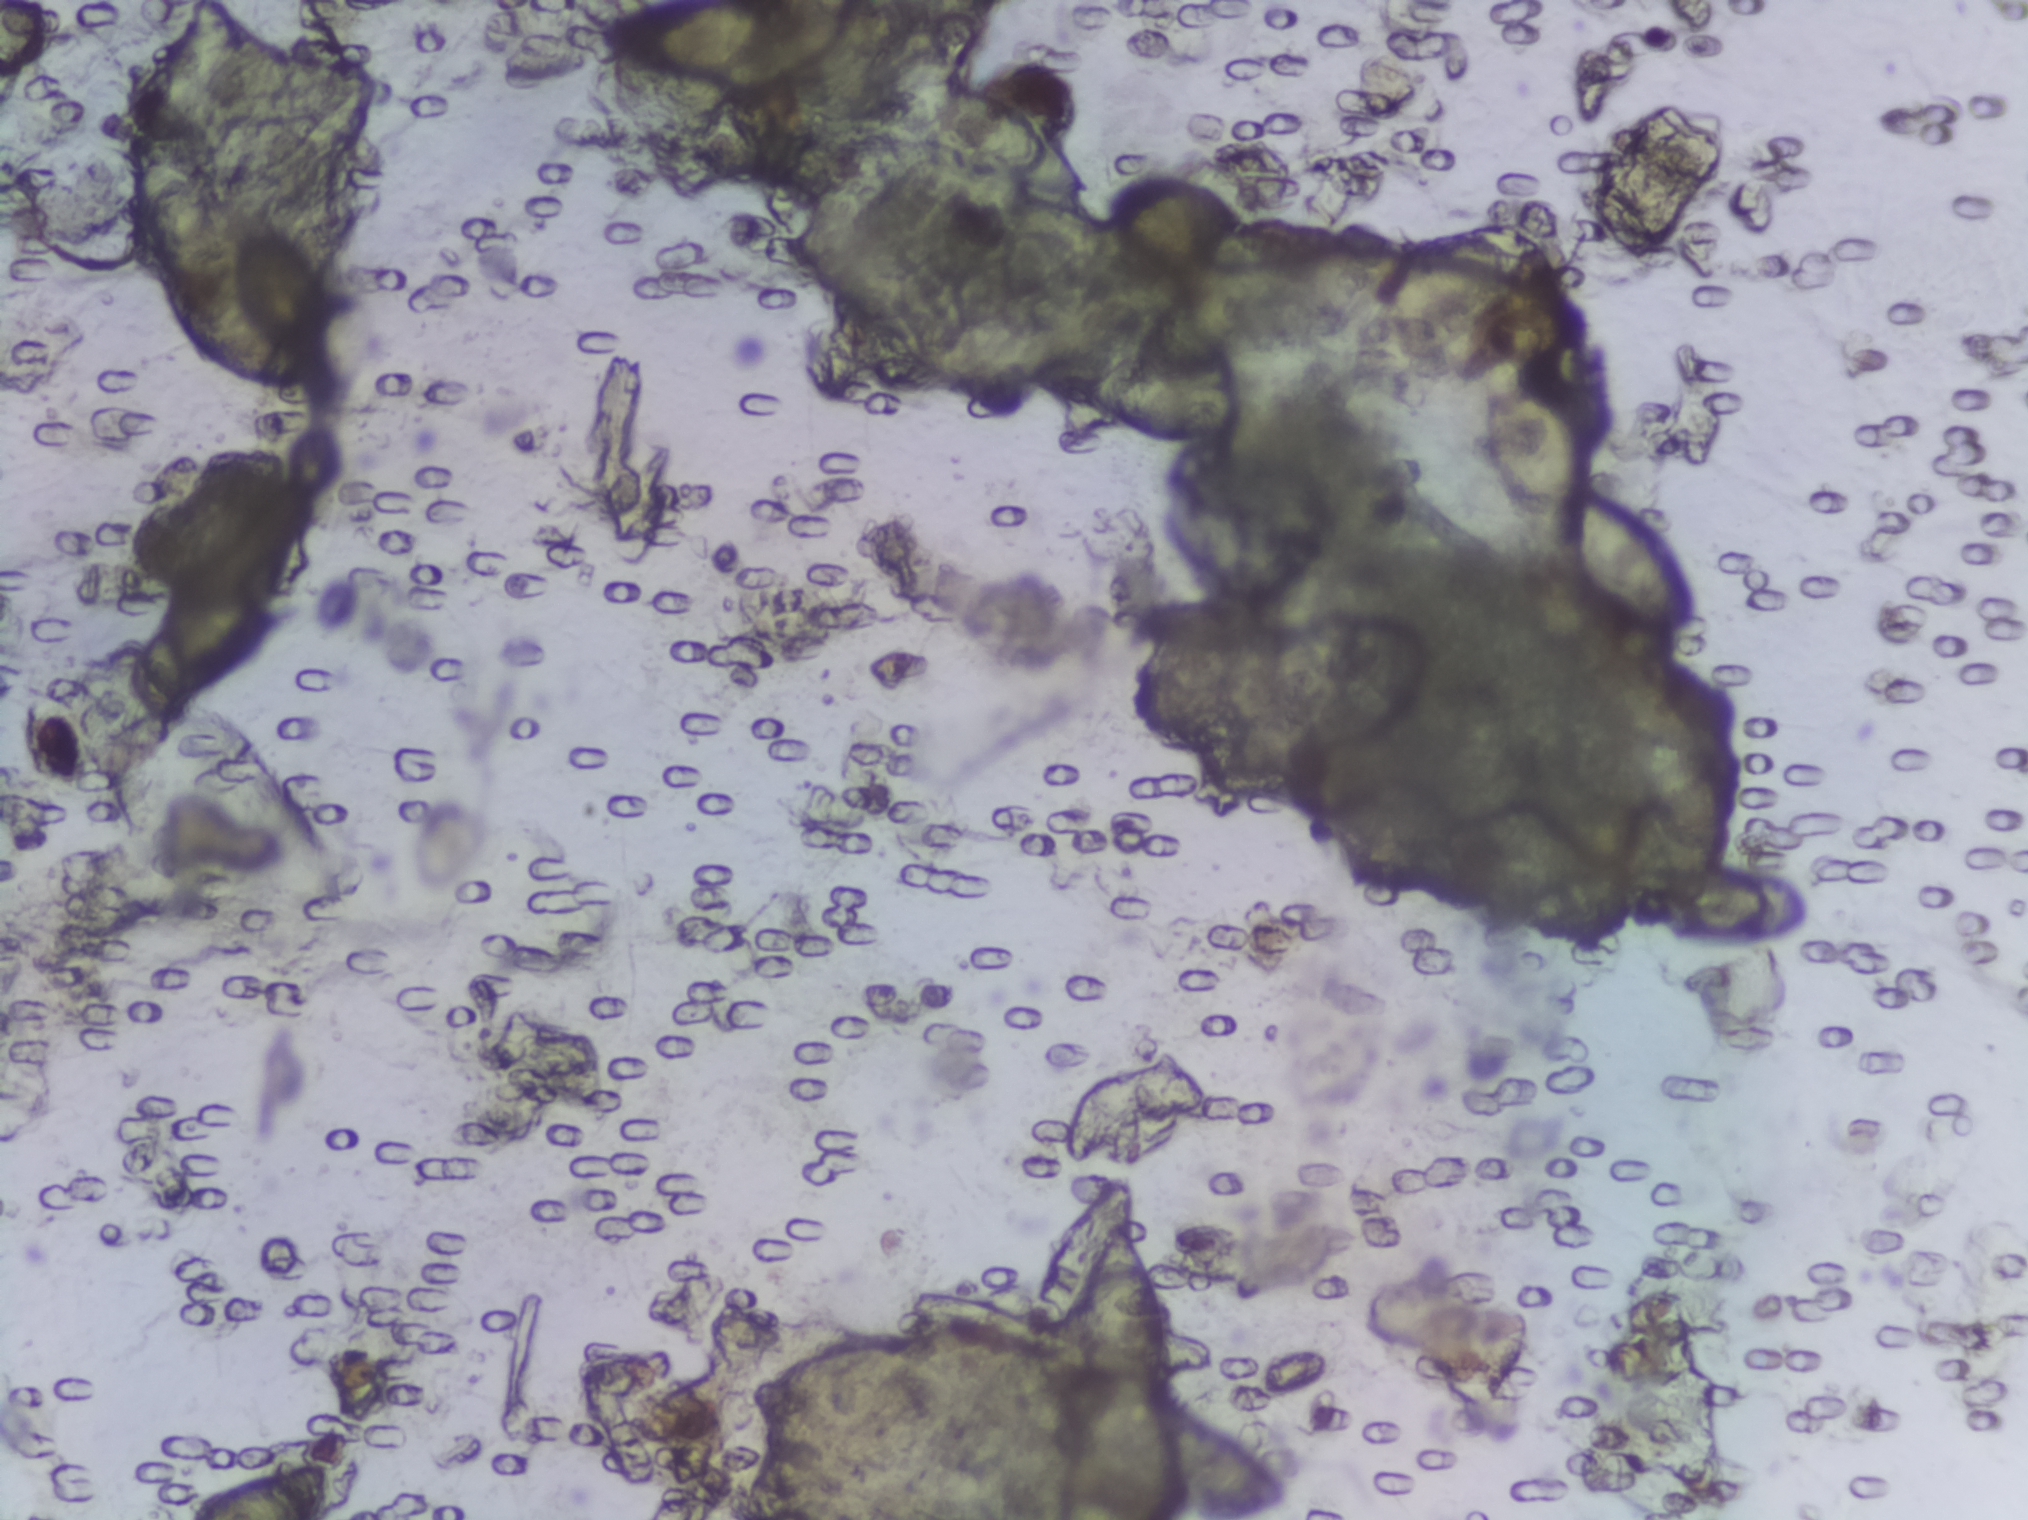
Photograph from an automated digital microscope: urine filter membrane, 4× objective. The image covers about 1.5 × 1.1 mm of the membrane.
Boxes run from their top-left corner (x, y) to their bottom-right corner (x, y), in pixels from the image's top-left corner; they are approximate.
Areas outlined as Schistosoma eggs: (183, 1455) to (330, 1519) (reaching the bottom edge of the frame); (1078, 1220) to (1168, 1399); (1572, 481) to (1712, 634). Marked pixels, not the boxes around them: about 1.0% of the image. An outlined area can hold more than one egg.